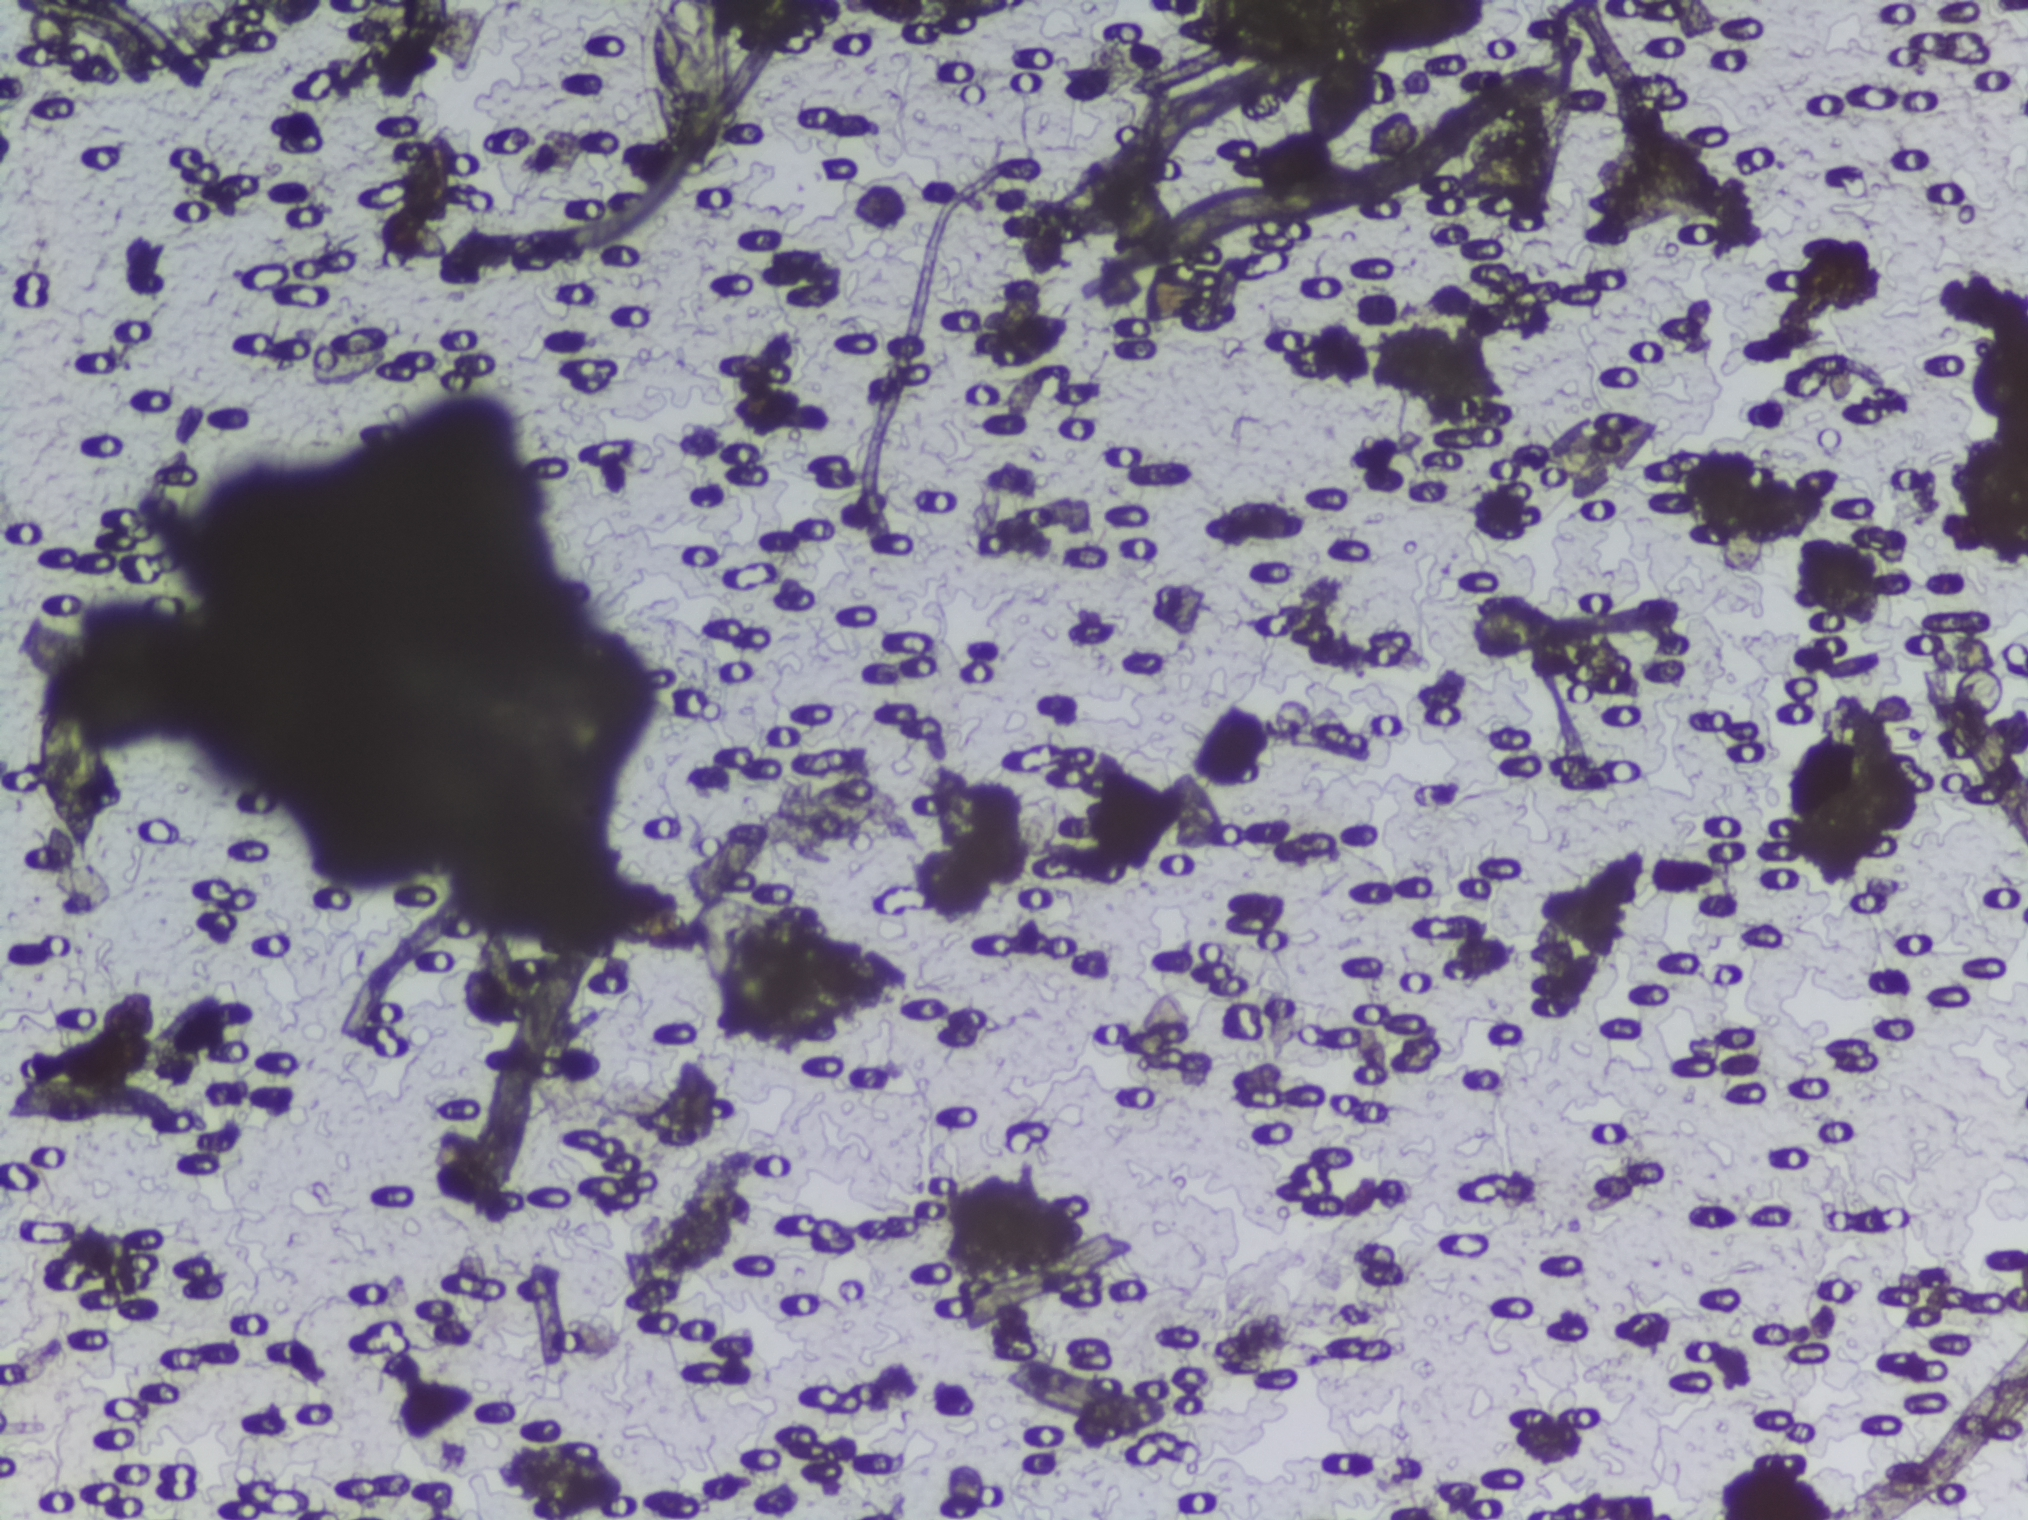
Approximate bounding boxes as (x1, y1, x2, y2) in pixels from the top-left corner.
Four areas of this image are outlined as Schistosoma eggs, from left to right: (38, 700, 116, 870); (338, 1, 460, 110); (639, 0, 739, 183) (reaching the top edge of the frame); (1448, 32, 1593, 205). An outlined area can hold more than one egg.
Photomicrograph of a urine filtration membrane, 4× objective. The field of view is about 1.5 mm × 1.1 mm.